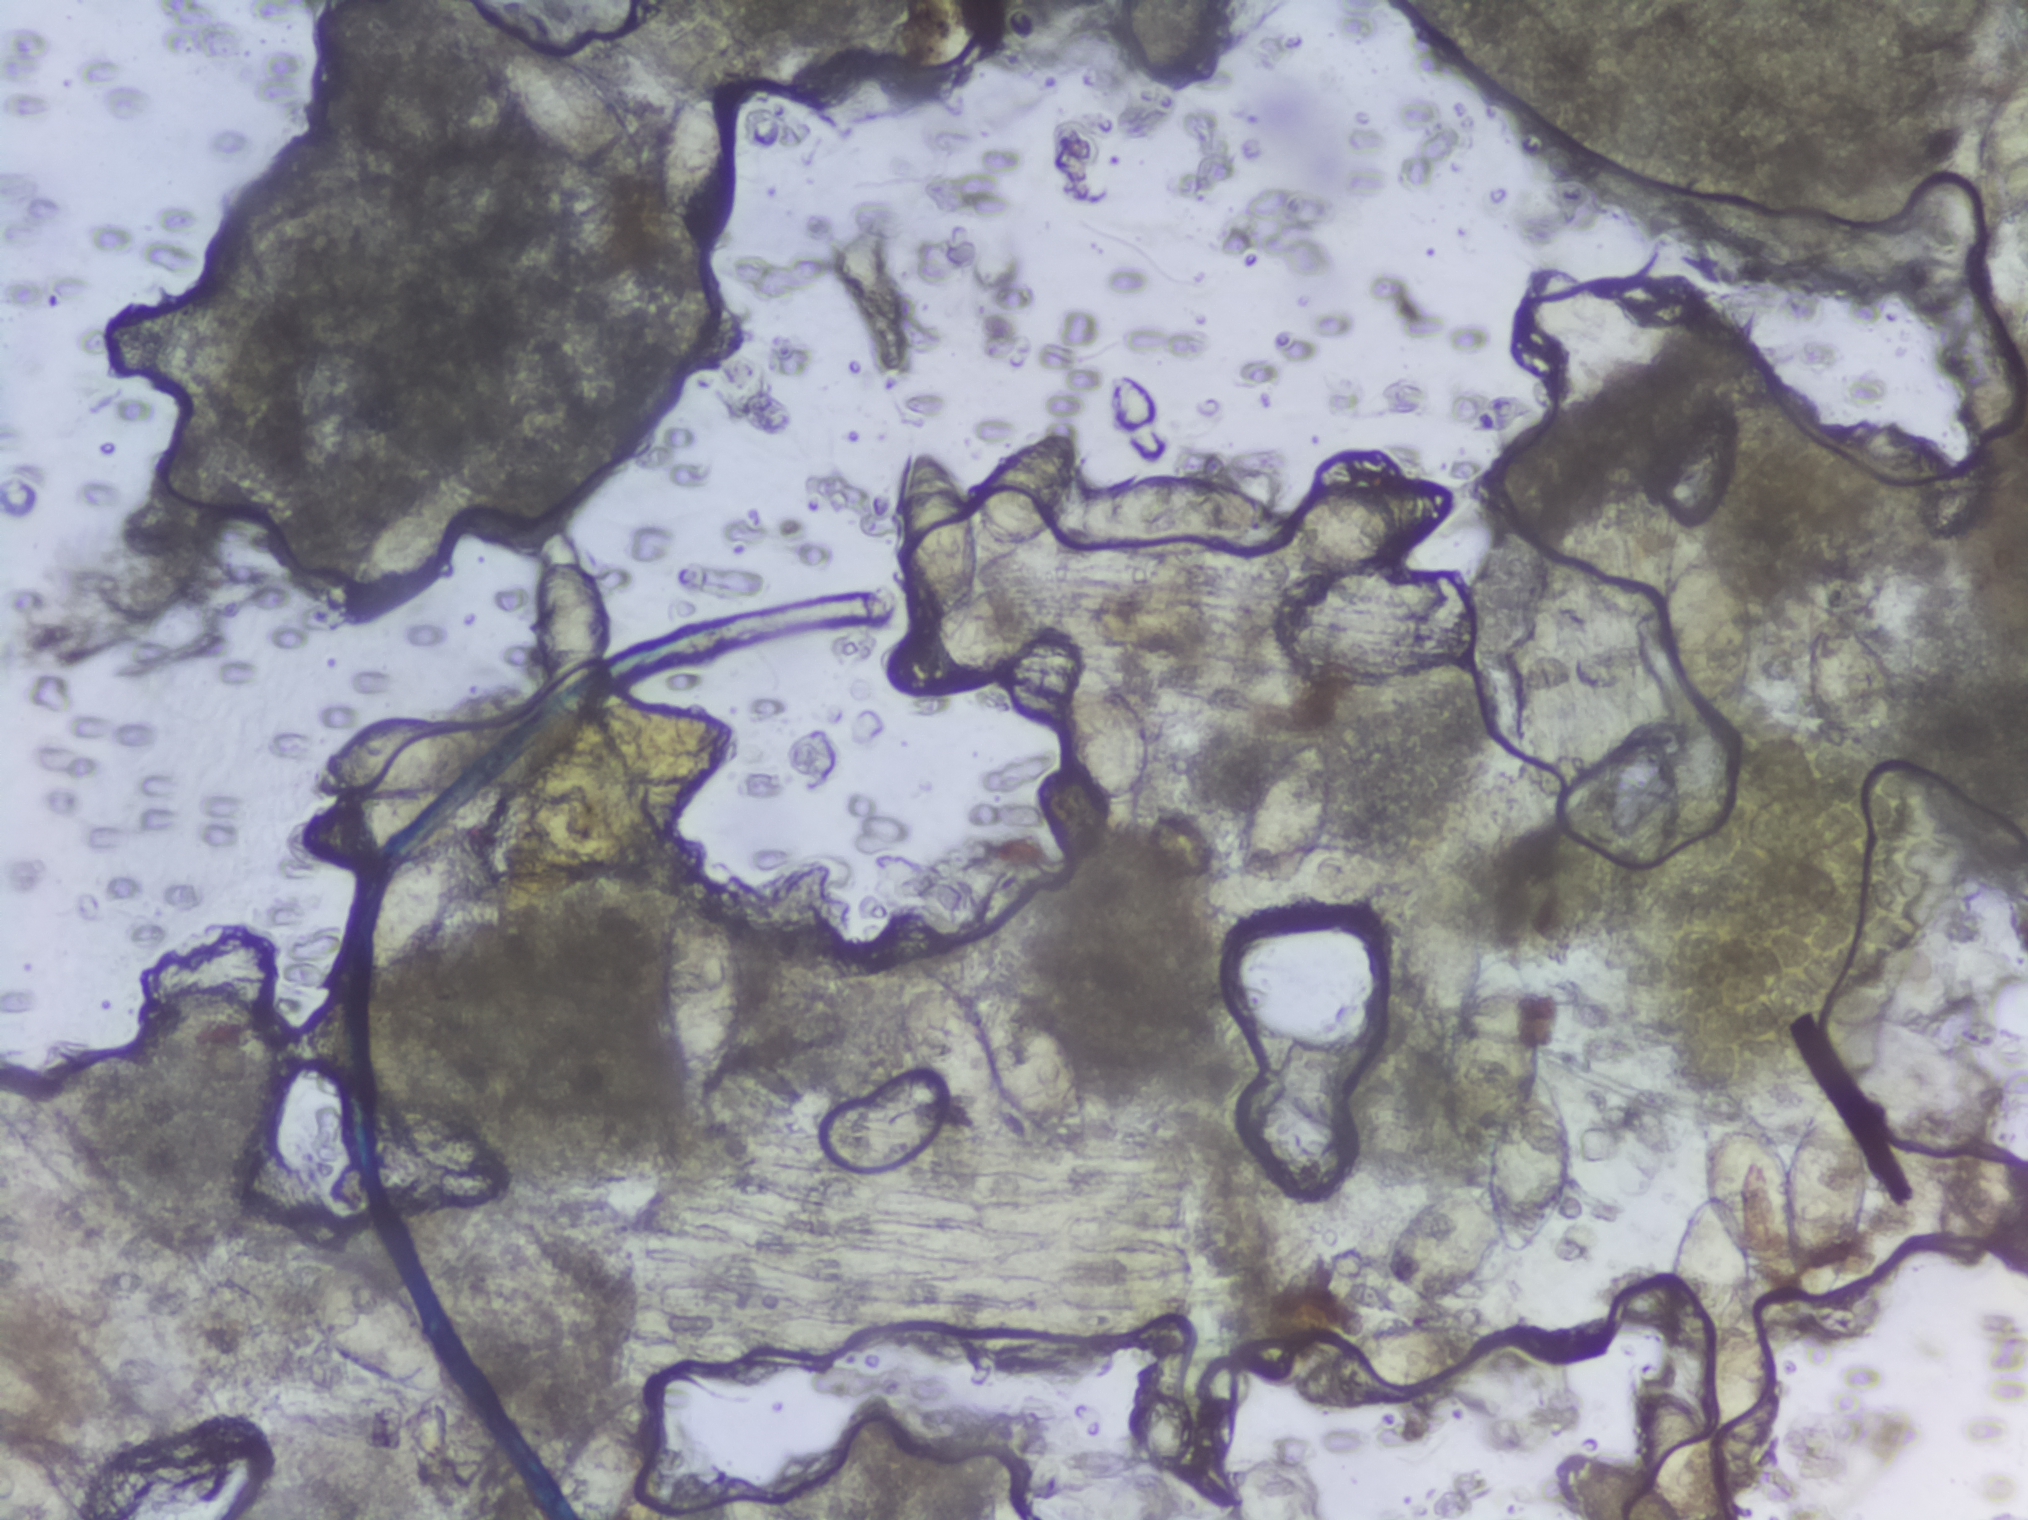
Microscope photograph (4× objective) of a membrane that a urine sample was filtered through.
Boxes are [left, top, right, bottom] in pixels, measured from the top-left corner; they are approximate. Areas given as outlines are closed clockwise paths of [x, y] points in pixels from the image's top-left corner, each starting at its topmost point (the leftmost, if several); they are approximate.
Schistosoma eggs are outlined in 17 areas of this image, listed from left to right: box [277, 1246, 448, 1400]; box [301, 713, 467, 976]; box [491, 42, 653, 192]; box [529, 557, 616, 717]; box [656, 86, 724, 223]; box [657, 879, 748, 1106]; outline [1063, 429], [1079, 442], [1086, 492], [1155, 469], [1191, 467], [1253, 487], [1271, 505], [1273, 526], [1249, 547], [1200, 563], [1117, 558], [1061, 528], [1036, 551], [1002, 552], [984, 540], [984, 582], [1057, 583], [1064, 621], [1053, 641], [1037, 660], [972, 691], [912, 696], [886, 684], [880, 677], [883, 655], [924, 616], [898, 530], [897, 490], [908, 452], [927, 444], [948, 452], [970, 506], [972, 489], [997, 456] (eggs clustered together); box [957, 966, 1098, 1154]; box [1059, 657, 1154, 808]; box [1105, 0, 1231, 89] (reaching the top edge of the frame); box [1197, 739, 1400, 925]; box [1280, 476, 1455, 573]; outline [1489, 946], [1516, 949], [1536, 984], [1543, 1068], [1561, 1092], [1576, 1140], [1571, 1202], [1542, 1251], [1519, 1261], [1508, 1254], [1479, 1291], [1428, 1314], [1460, 1313], [1491, 1325], [1494, 1345], [1473, 1379], [1397, 1414], [1312, 1417], [1288, 1401], [1286, 1381], [1314, 1349], [1388, 1319], [1365, 1294], [1368, 1257], [1387, 1217], [1400, 1204], [1406, 1212], [1412, 1199], [1455, 1177], [1484, 1175], [1444, 1136], [1434, 1069], [1462, 978] (eggs clustered together); outline [1709, 1088], [1741, 1096], [1782, 1150], [1825, 1092], [1855, 1126], [1869, 1159], [1861, 1232], [1833, 1288], [1804, 1314], [1755, 1284], [1789, 1384], [1783, 1455], [1762, 1502], [1734, 1510], [1717, 1498], [1713, 1519], [1576, 1519], [1556, 1497], [1550, 1458], [1592, 1449], [1639, 1470], [1632, 1434], [1635, 1372], [1680, 1385], [1684, 1358], [1666, 1323], [1666, 1262], [1680, 1217], [1704, 1196], [1701, 1110] (eggs clustered together; reaching the bottom edge of the frame); box [1659, 524, 1760, 726]; box [1795, 592, 1905, 762]; box [1970, 59, 2027, 241] (reaching the right edge of the frame). About 12% of the image's pixels are marked (the marked pixels themselves, not the boxes and the outlines around them). An outlined area can hold more than one egg.